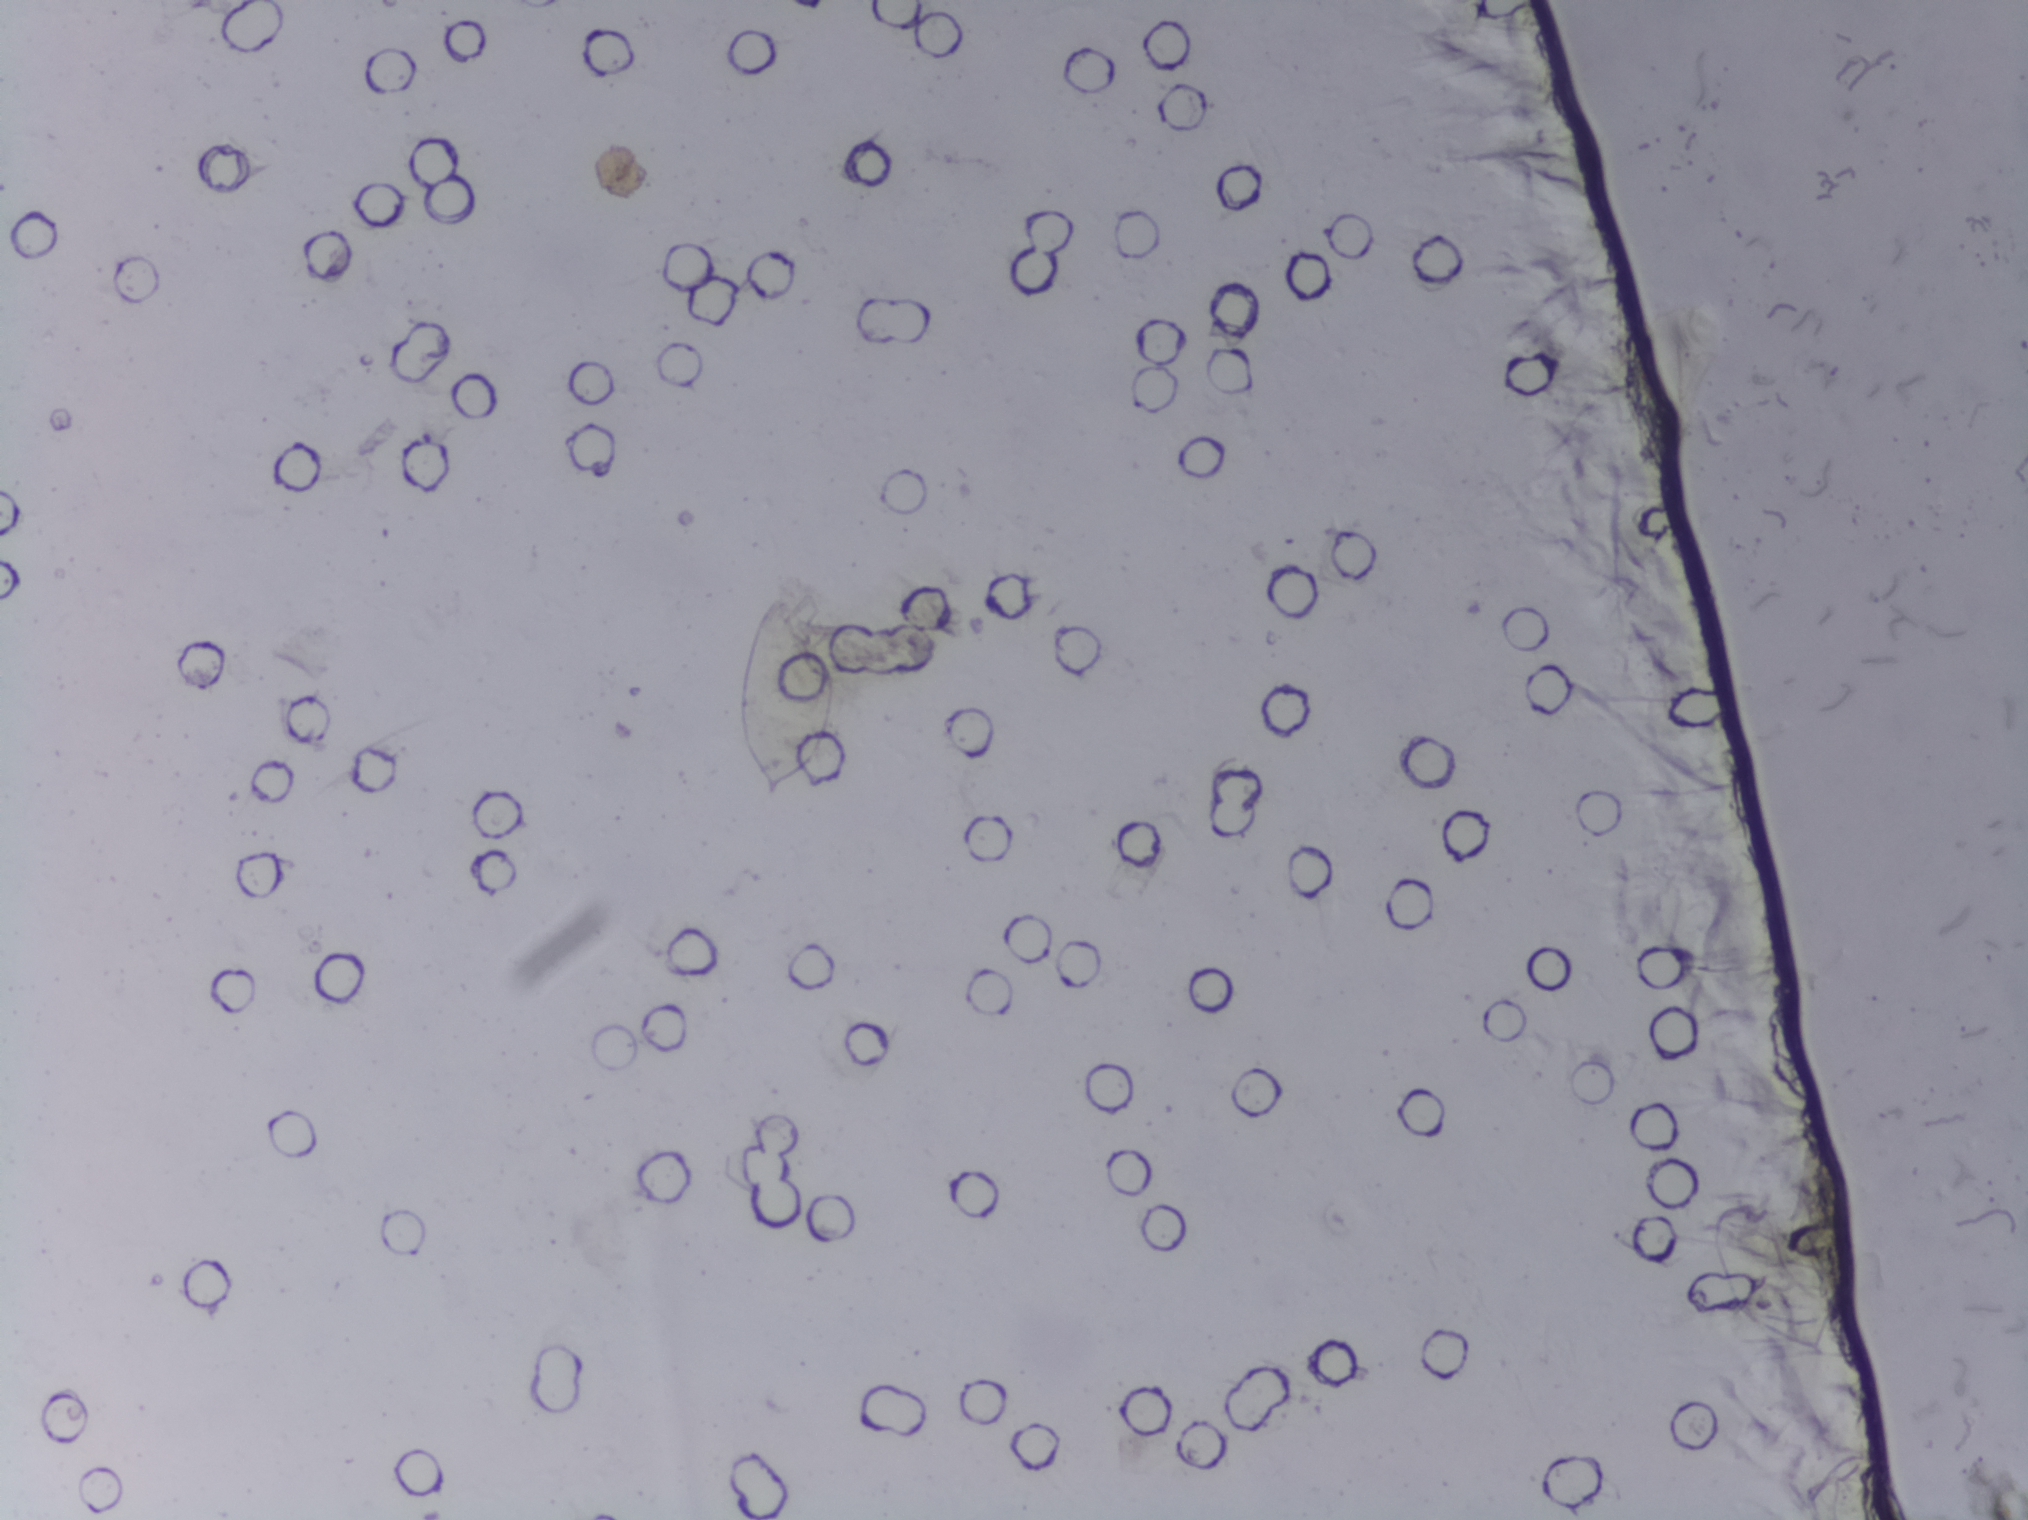
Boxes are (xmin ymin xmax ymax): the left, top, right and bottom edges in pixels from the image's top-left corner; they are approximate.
Areas outlined as Schistosoma eggs: (xmin=729 ymin=587 xmax=835 ymax=801); (xmin=1712 ymin=1198 xmax=1835 ymax=1359). A single outlined area may contain several eggs. A marked egg may occasionally be S. mansoni rather than S. haematobium.
Microscope photograph (4× objective) of a membrane that a urine sample was filtered through.